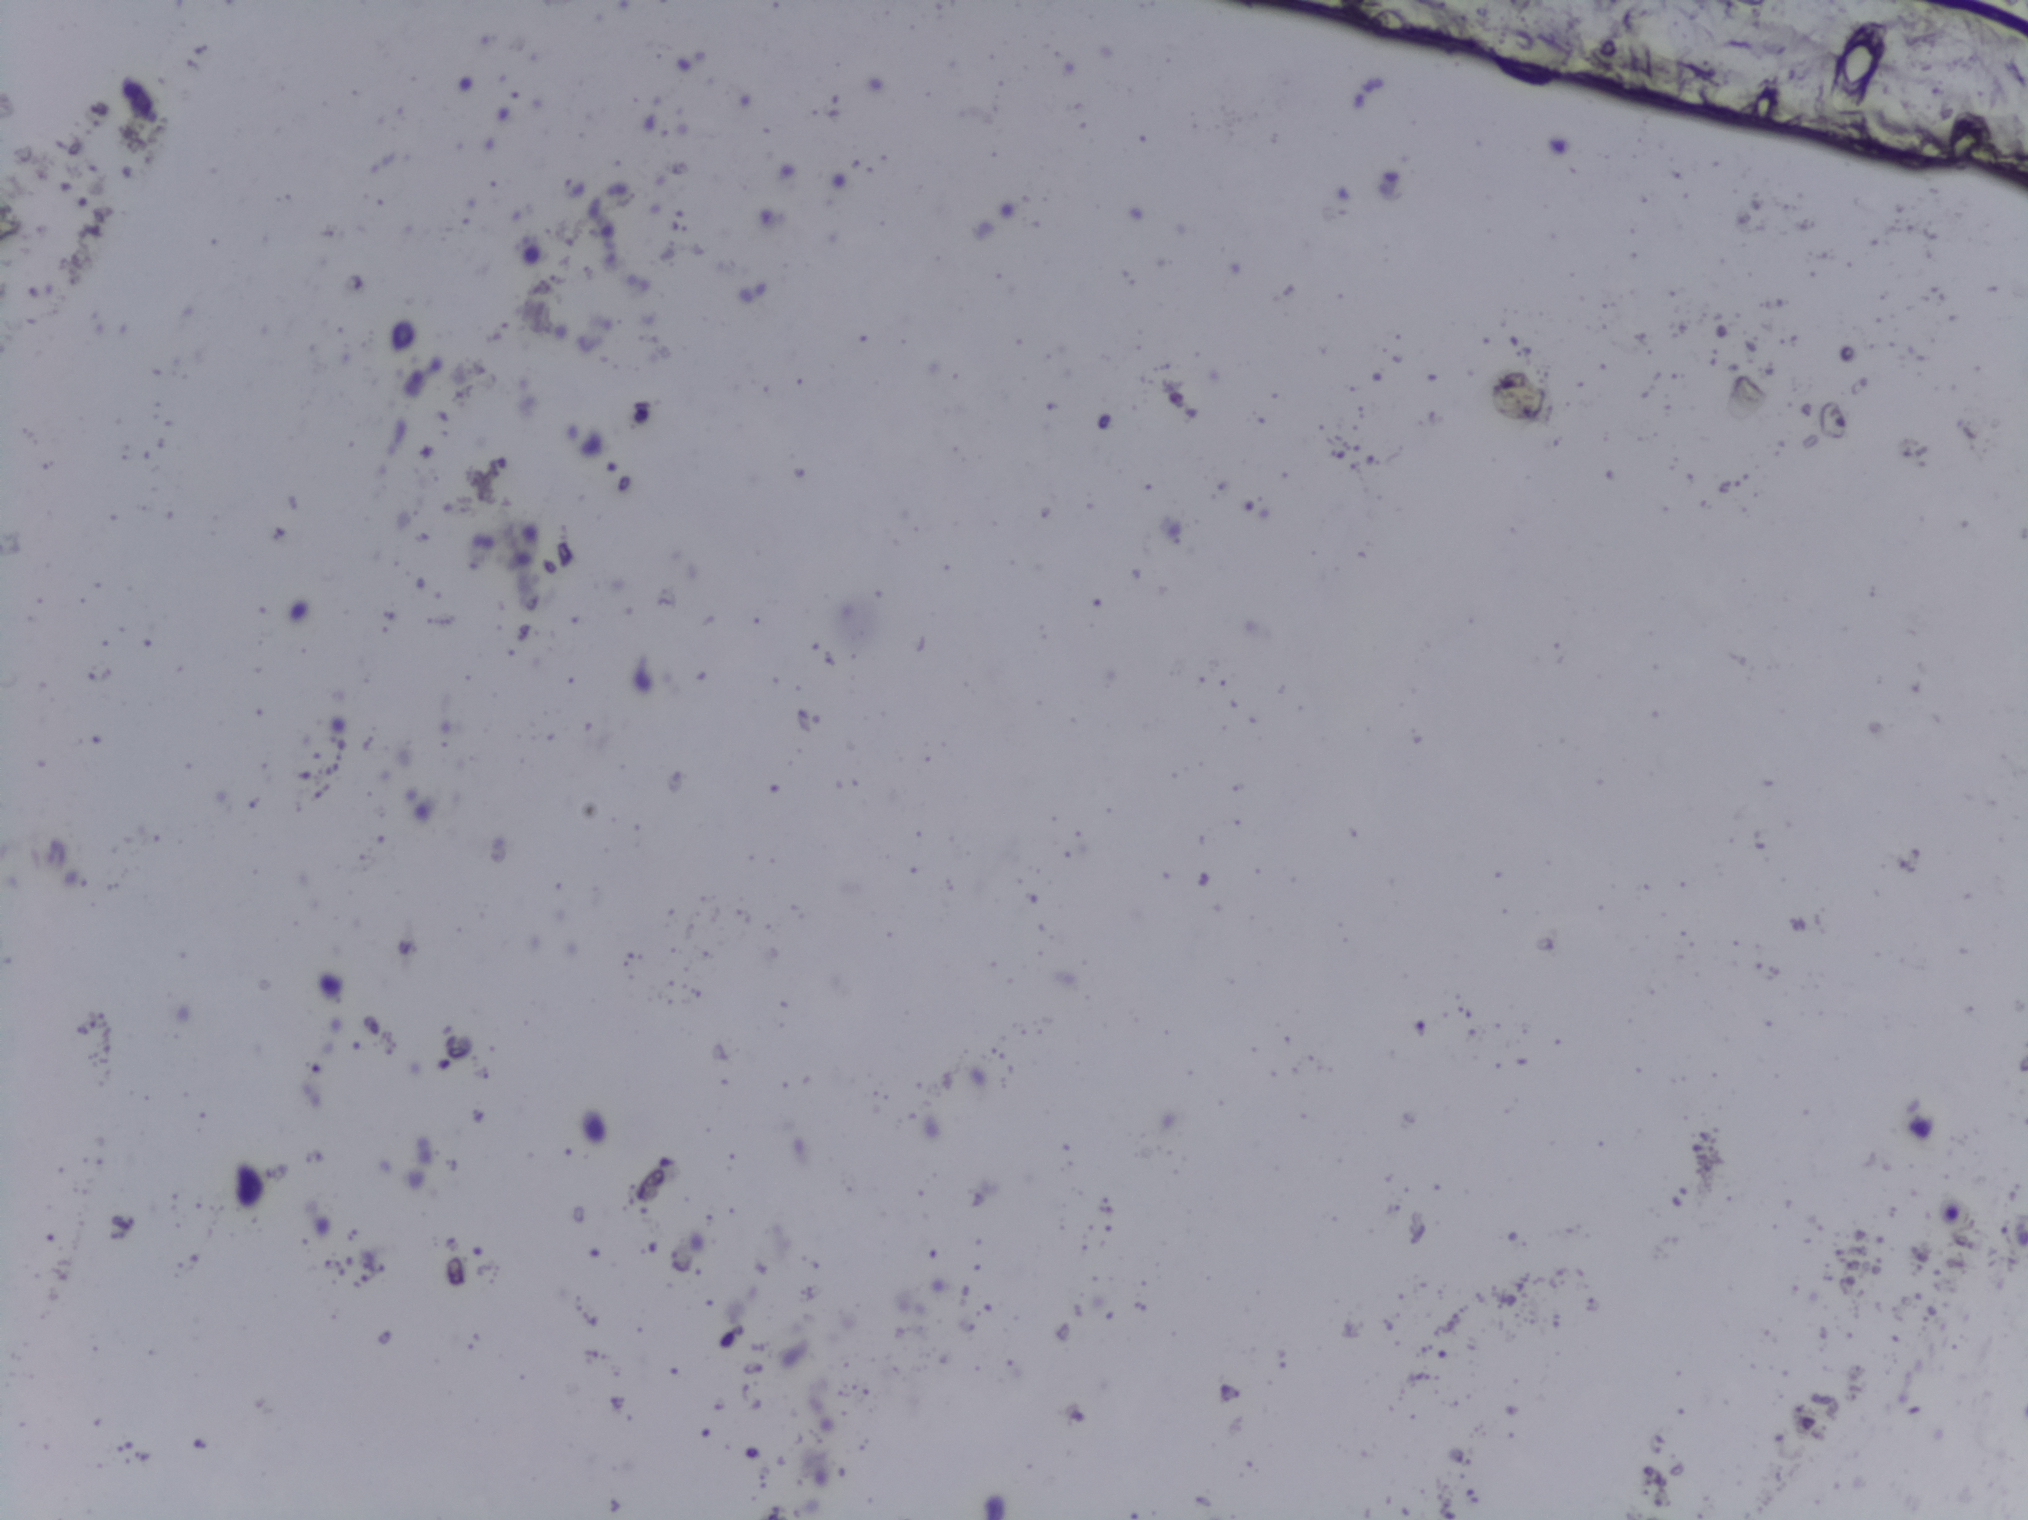
Urine filtration membrane under a 4× objective, photographed by an automated digital microscope. The image covers about 1.5 × 1.1 mm of the membrane.
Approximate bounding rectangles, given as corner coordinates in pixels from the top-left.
The expert annotation marks no Schistosoma egg in this field of view.